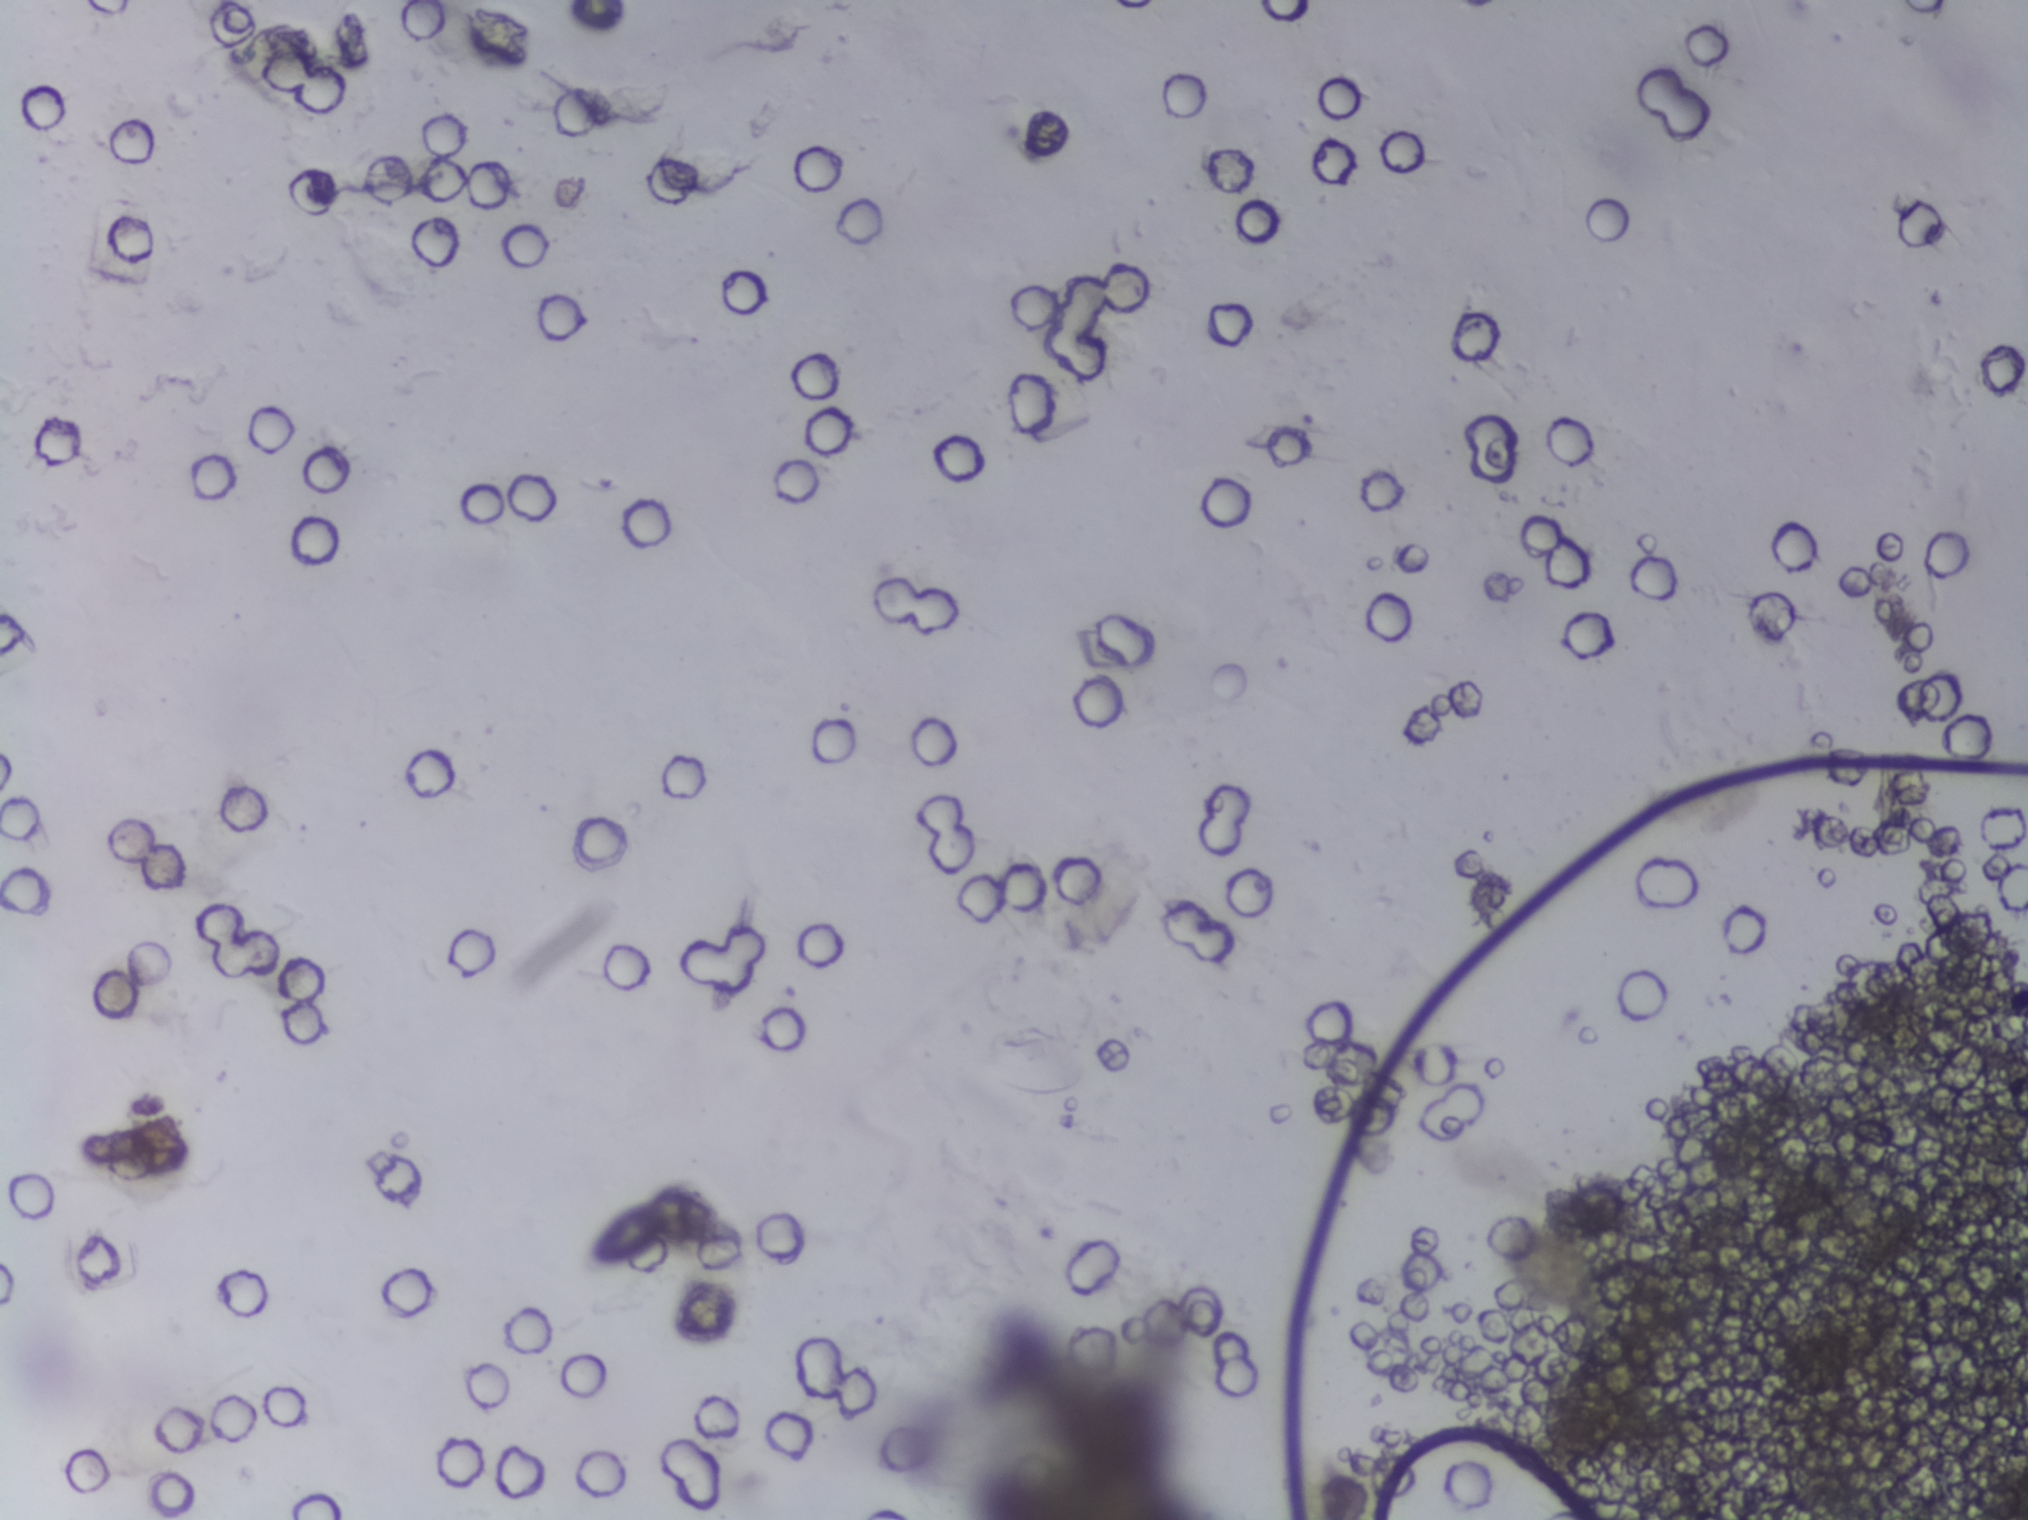
Urine filtration membrane under a 4× objective, photographed by an automated digital microscope. The field of view is about 1.5 mm × 1.1 mm.
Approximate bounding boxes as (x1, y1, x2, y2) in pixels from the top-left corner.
The expert annotation outlines no Schistosoma egg in this image.